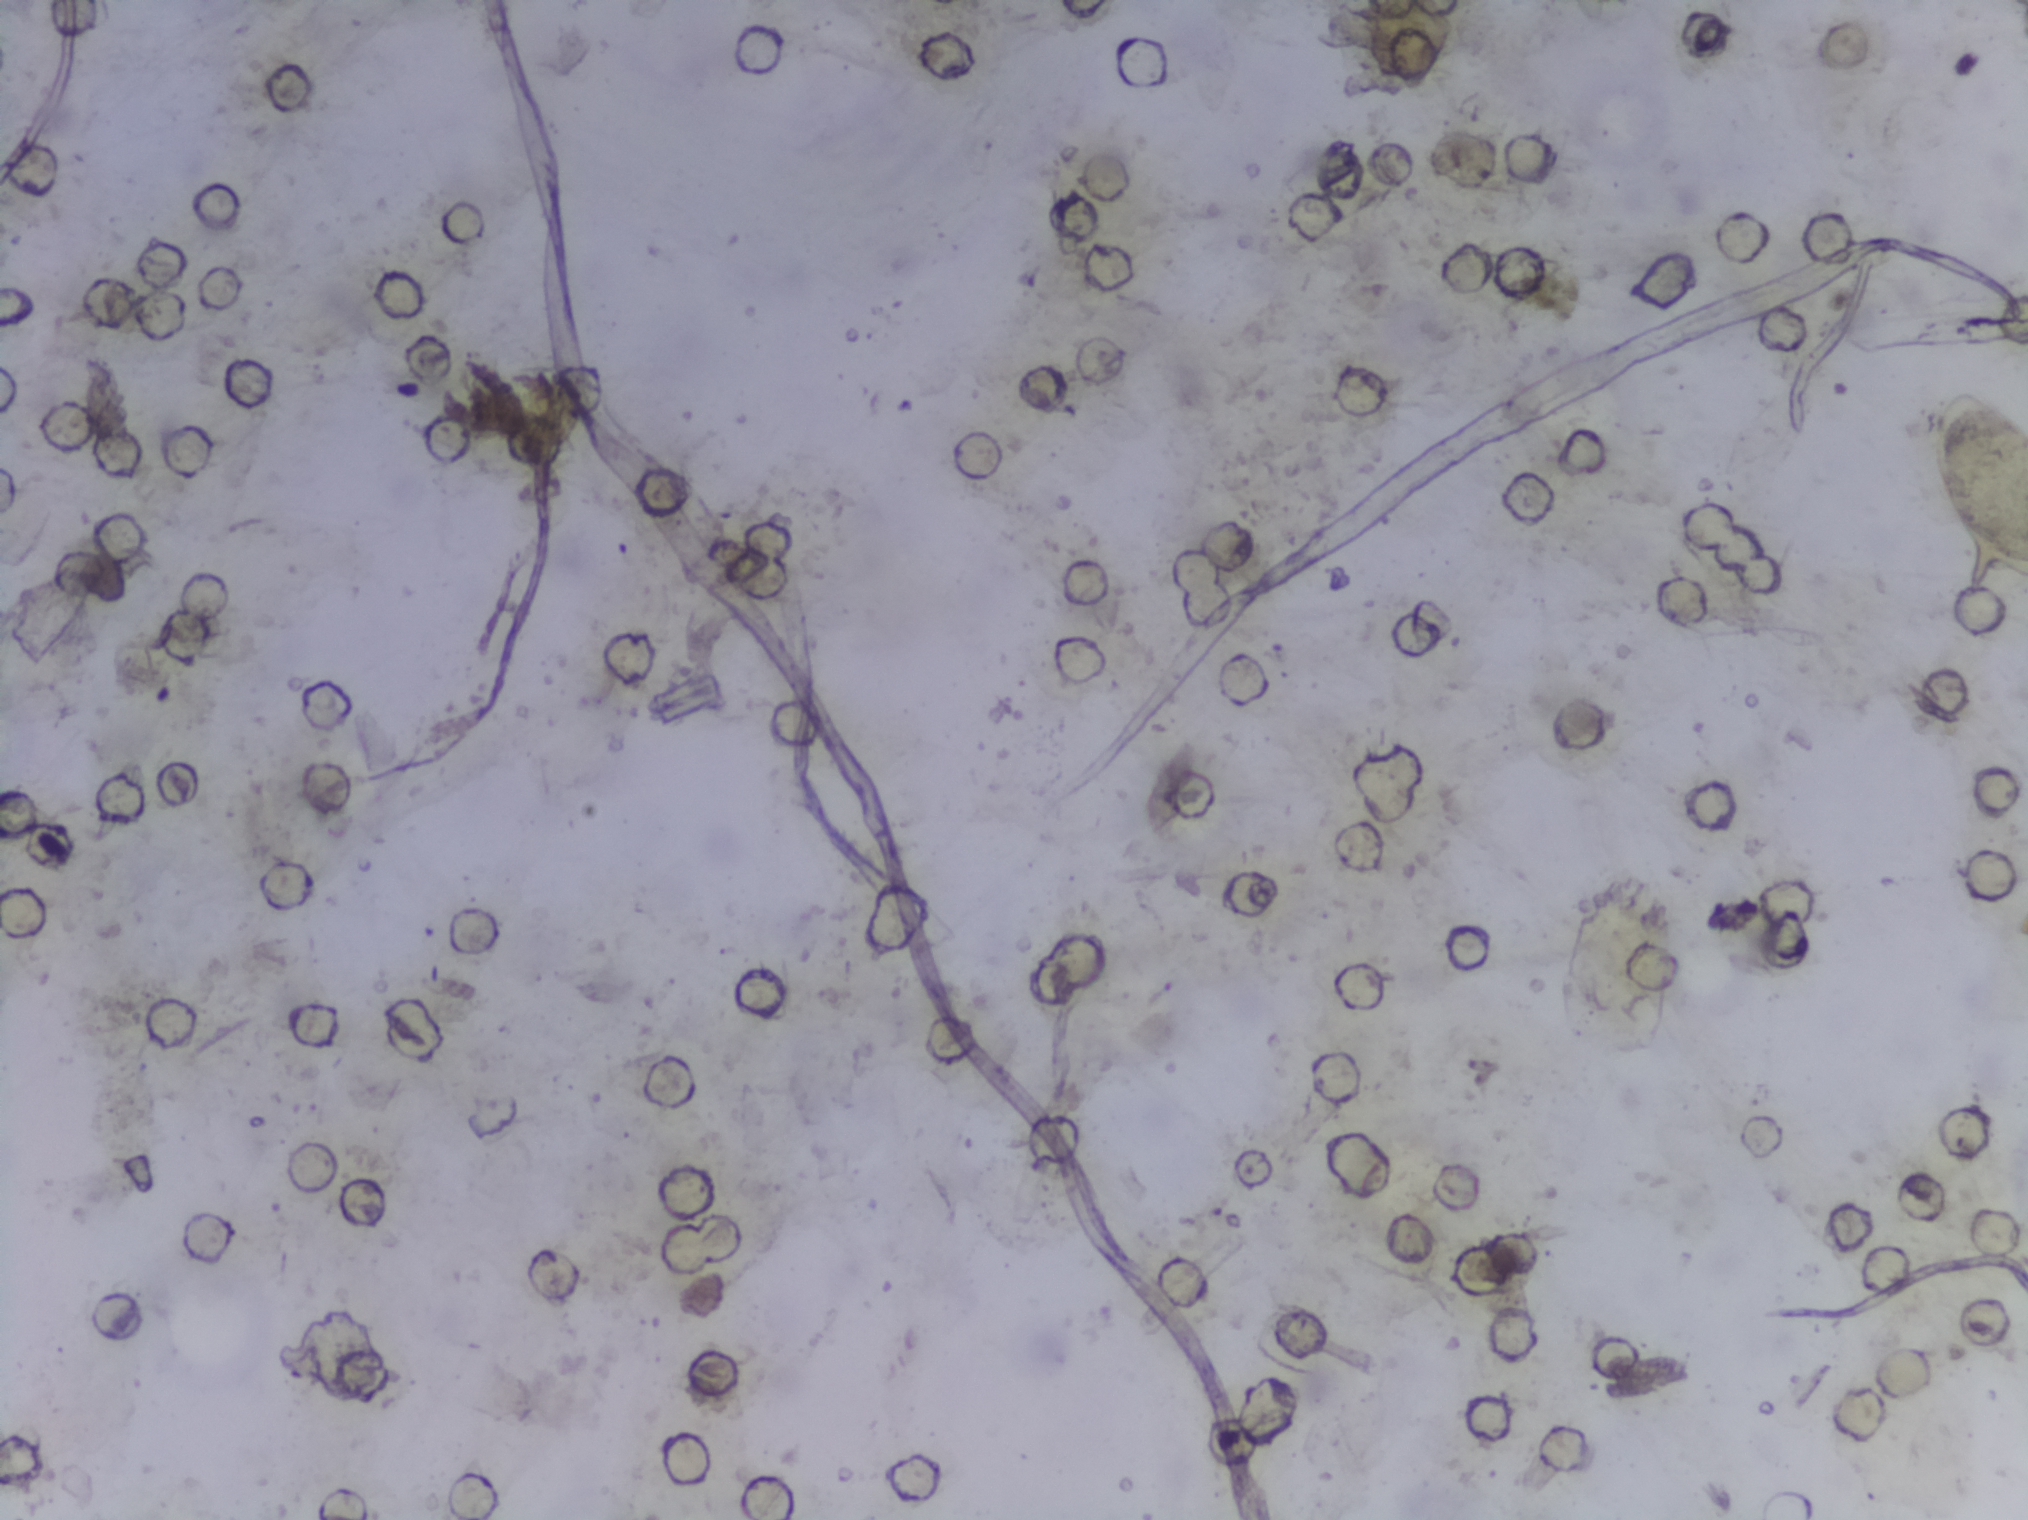
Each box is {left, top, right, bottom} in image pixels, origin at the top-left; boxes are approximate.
Schistosoma eggs are outlined in the expert annotation at {1917, 383, 2027, 612} (reaching the right edge of the frame). Eggs that touch can end up inside the same outlined area. Any one outlined egg may, rarely, be S. mansoni rather than S. haematobium.
Photomicrograph of a urine filtration membrane, 4× objective.